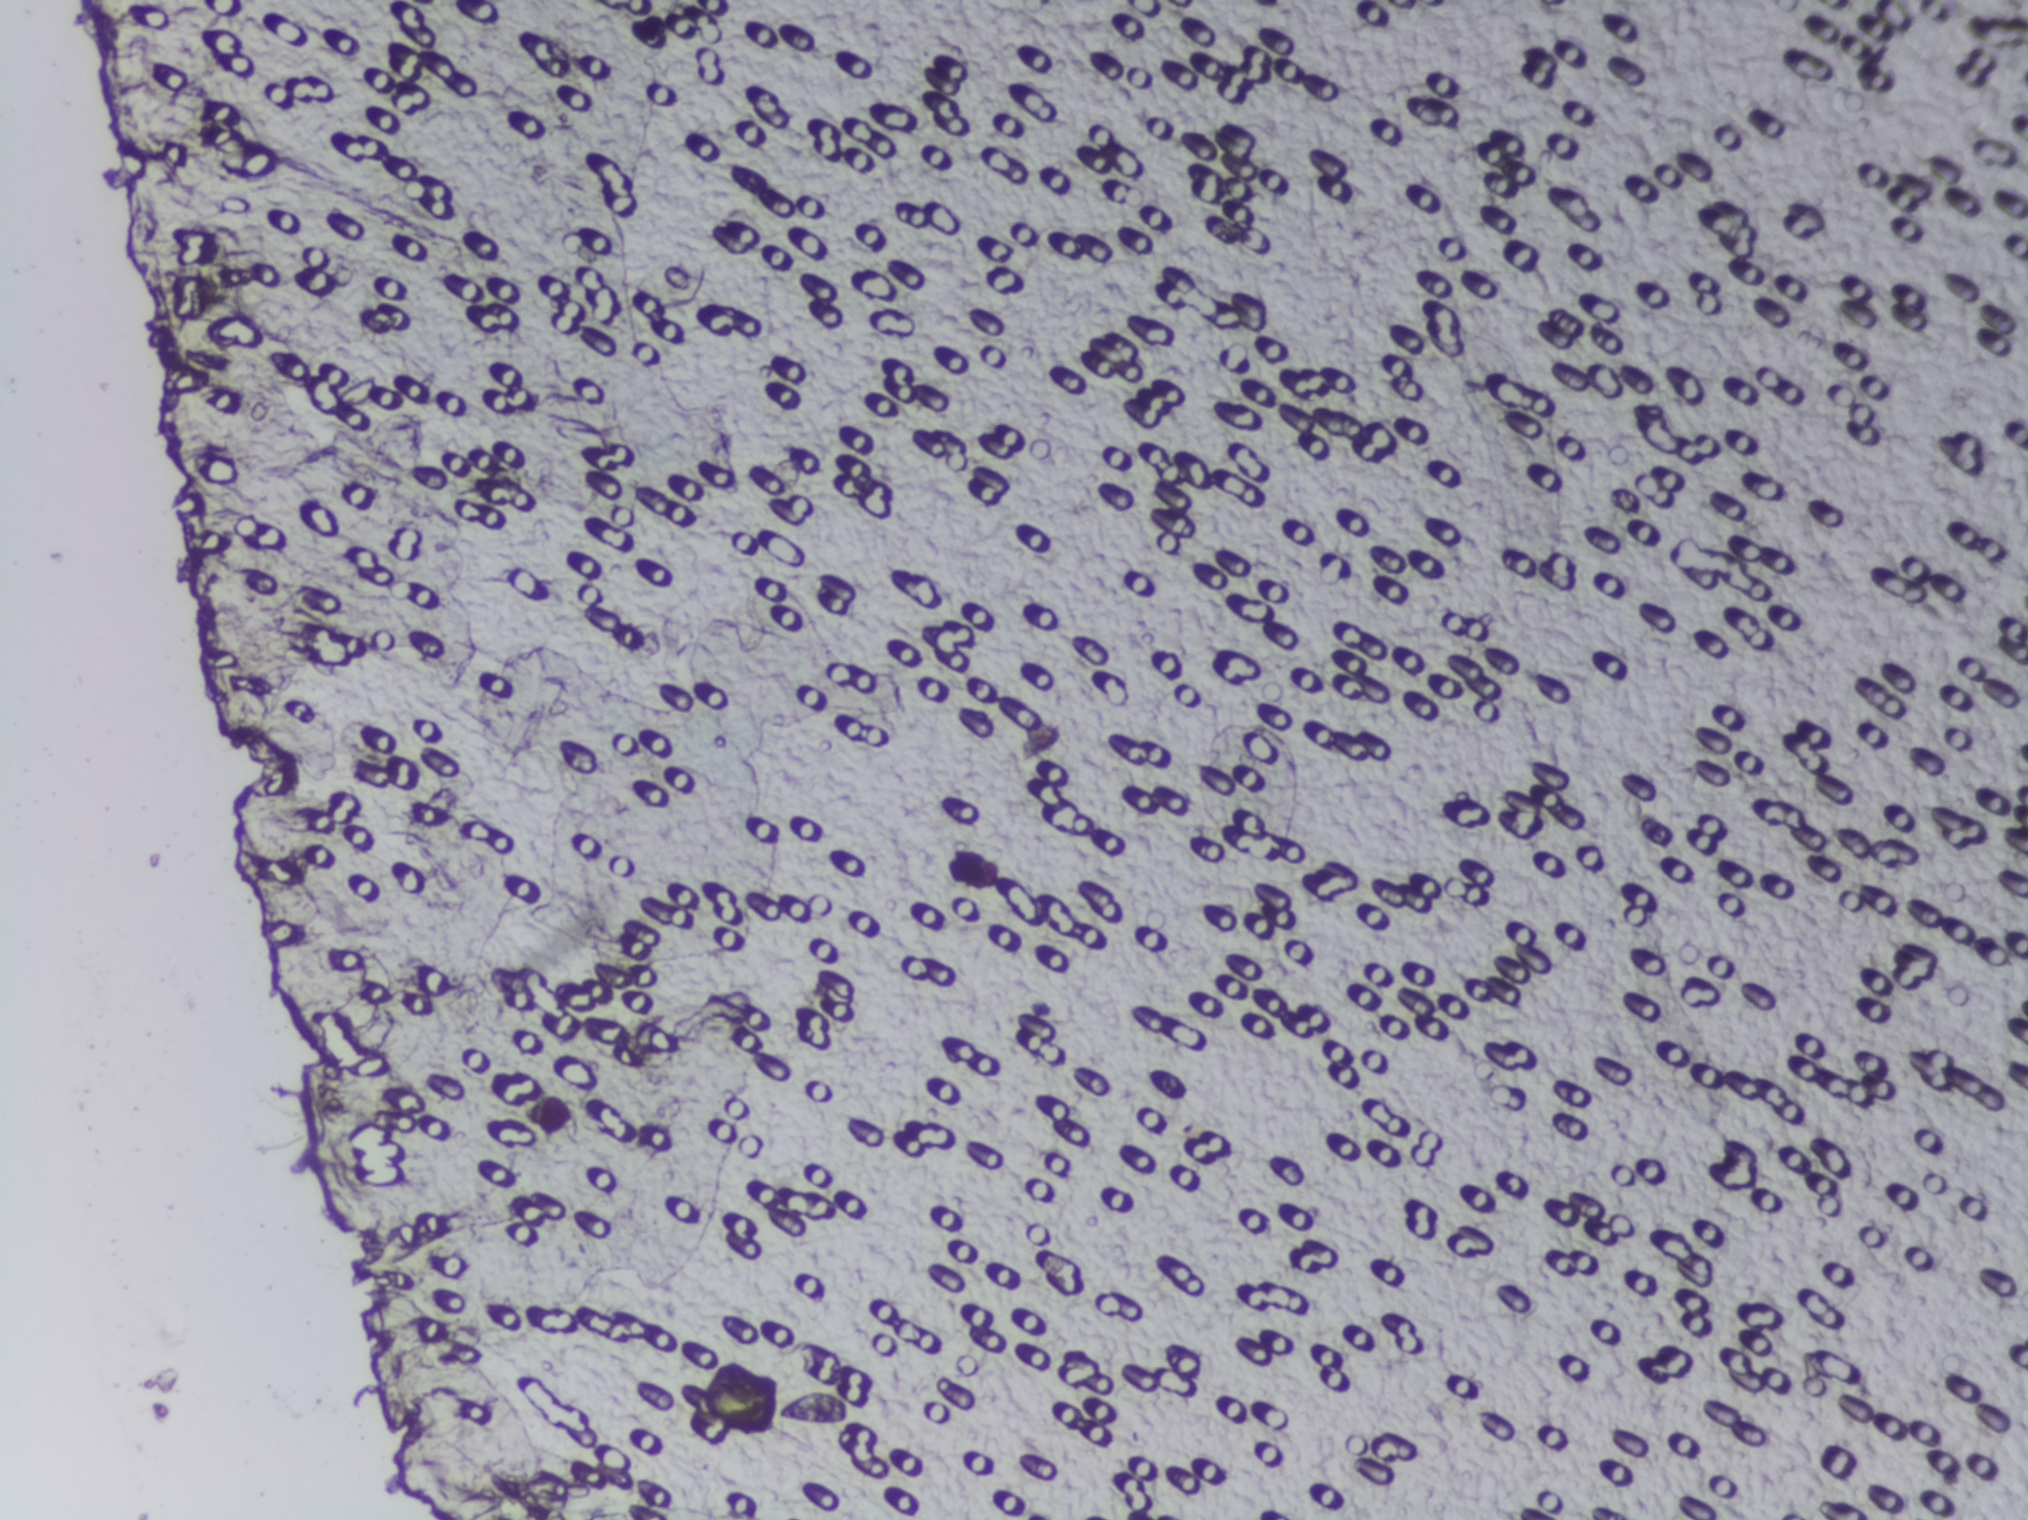
Urine filter membrane photographed through a 4× microscope objective.
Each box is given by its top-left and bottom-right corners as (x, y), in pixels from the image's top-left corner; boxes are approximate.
Areas outlined as Schistosoma eggs:
1. top-left (701, 1363), bottom-right (783, 1438)
A single outlined area may contain several eggs.